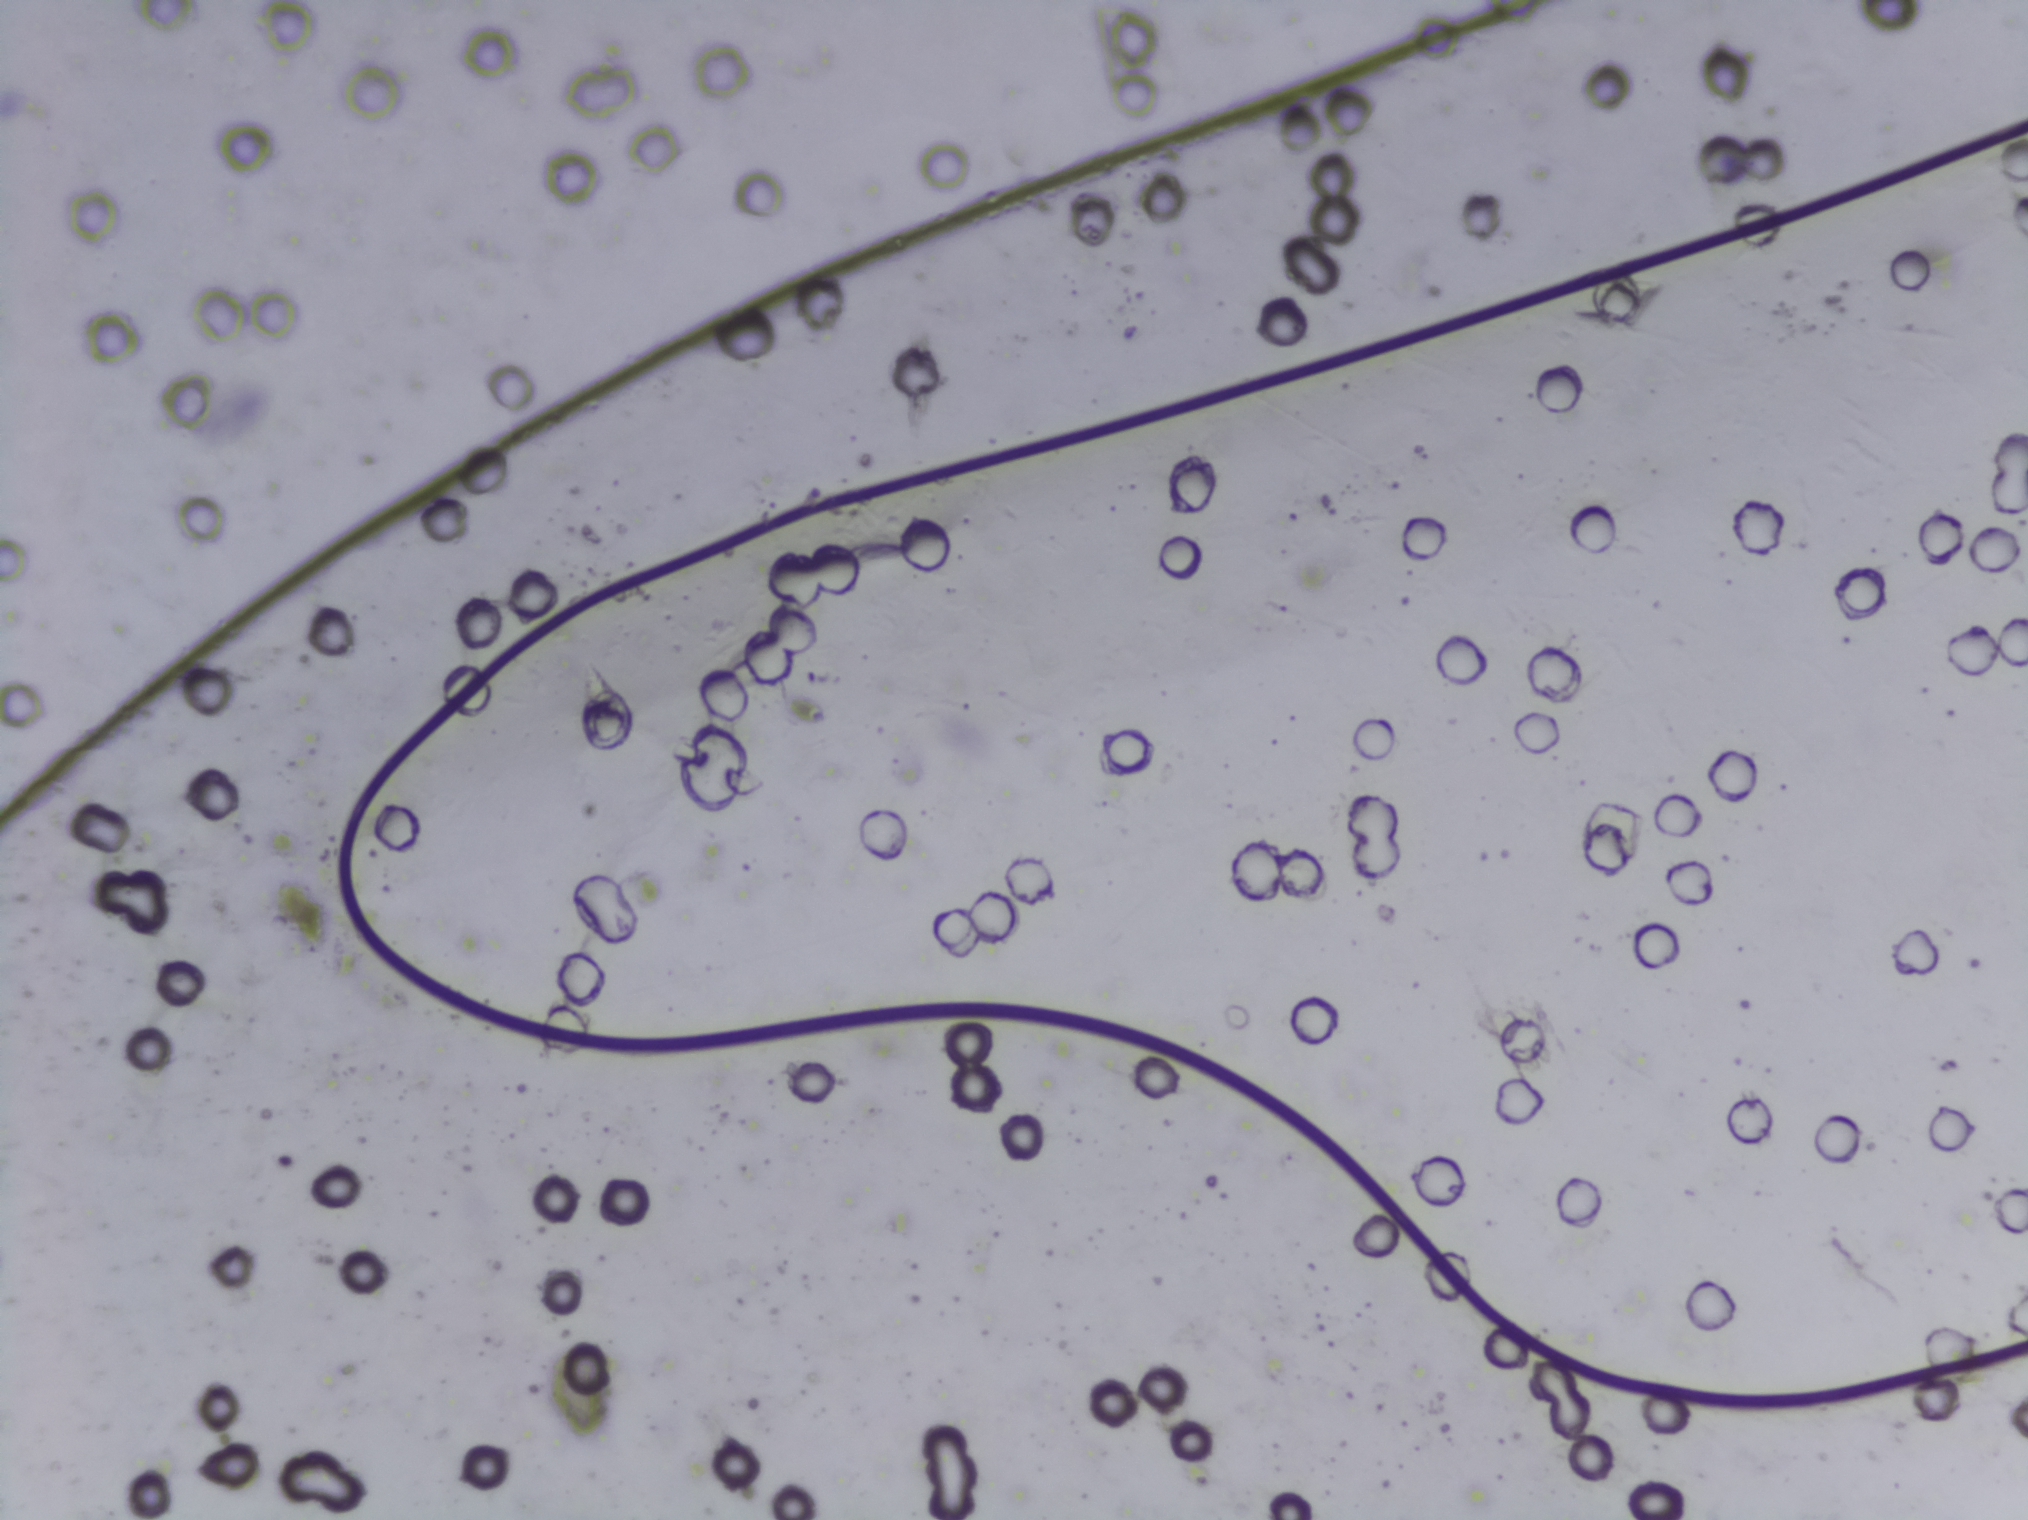
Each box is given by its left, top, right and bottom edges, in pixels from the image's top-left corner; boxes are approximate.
No area of this image was outlined as a Schistosoma egg.
Photograph from an automated digital microscope: urine filter membrane, 4× objective.